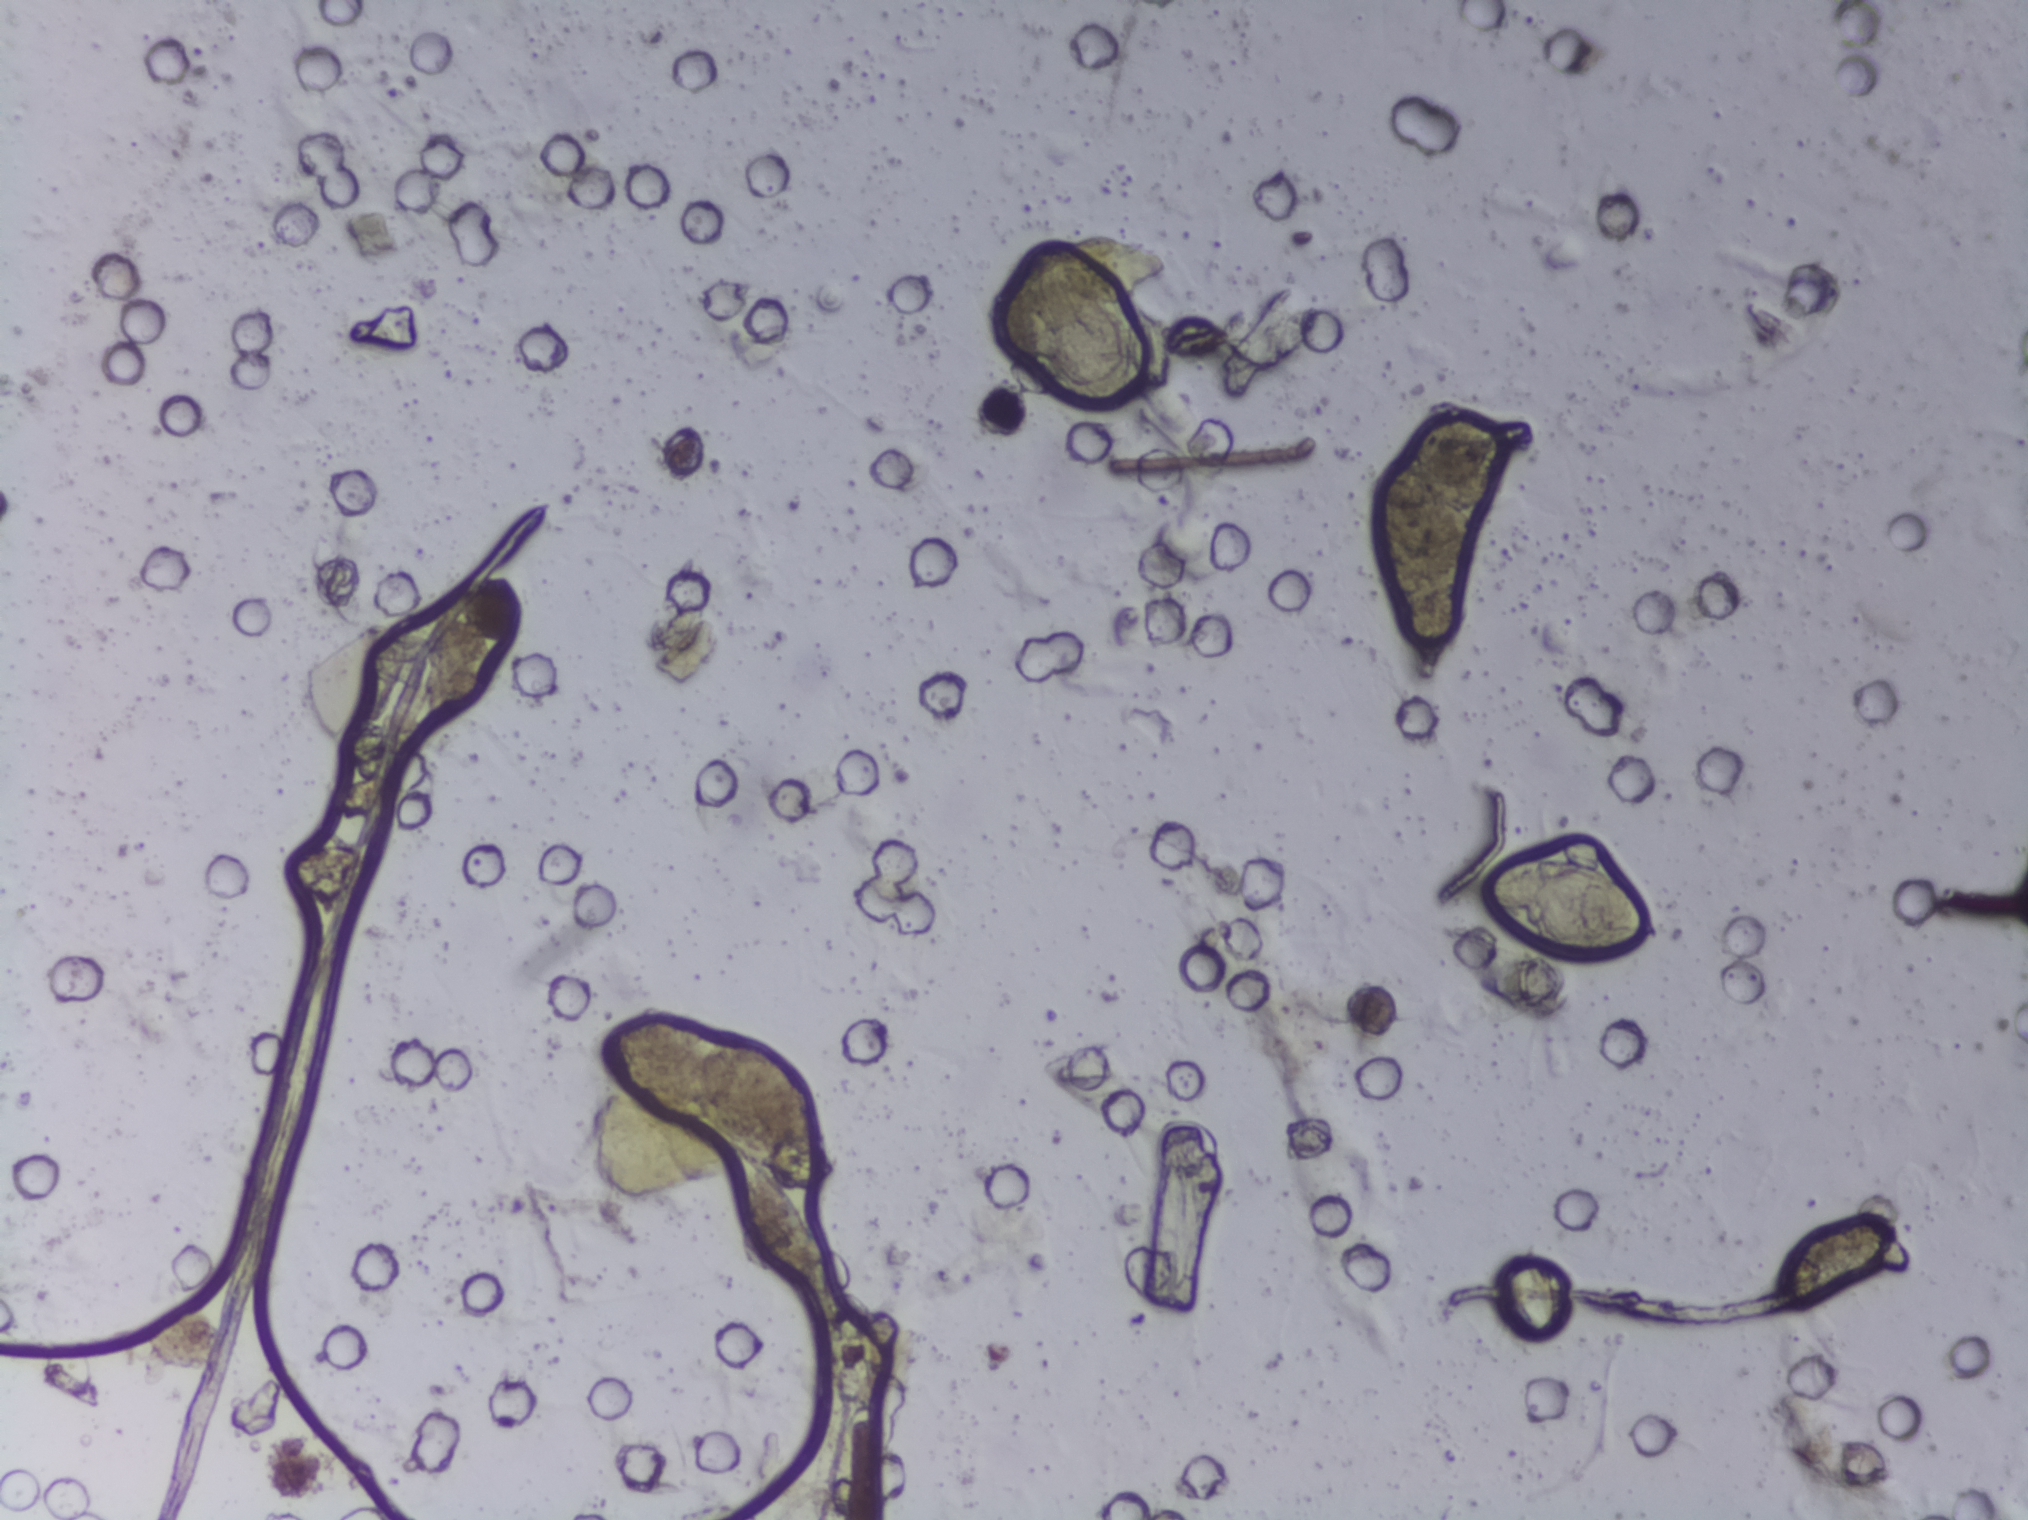
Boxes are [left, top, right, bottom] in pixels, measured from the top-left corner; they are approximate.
Schistosoma eggs are outlined in the expert annotation at [1478, 855, 1663, 956]. Marked pixels, not the box around them: about 0.4% of the image. An outlined area can hold more than one egg.
Urine filter membrane photographed through a 4× microscope objective.